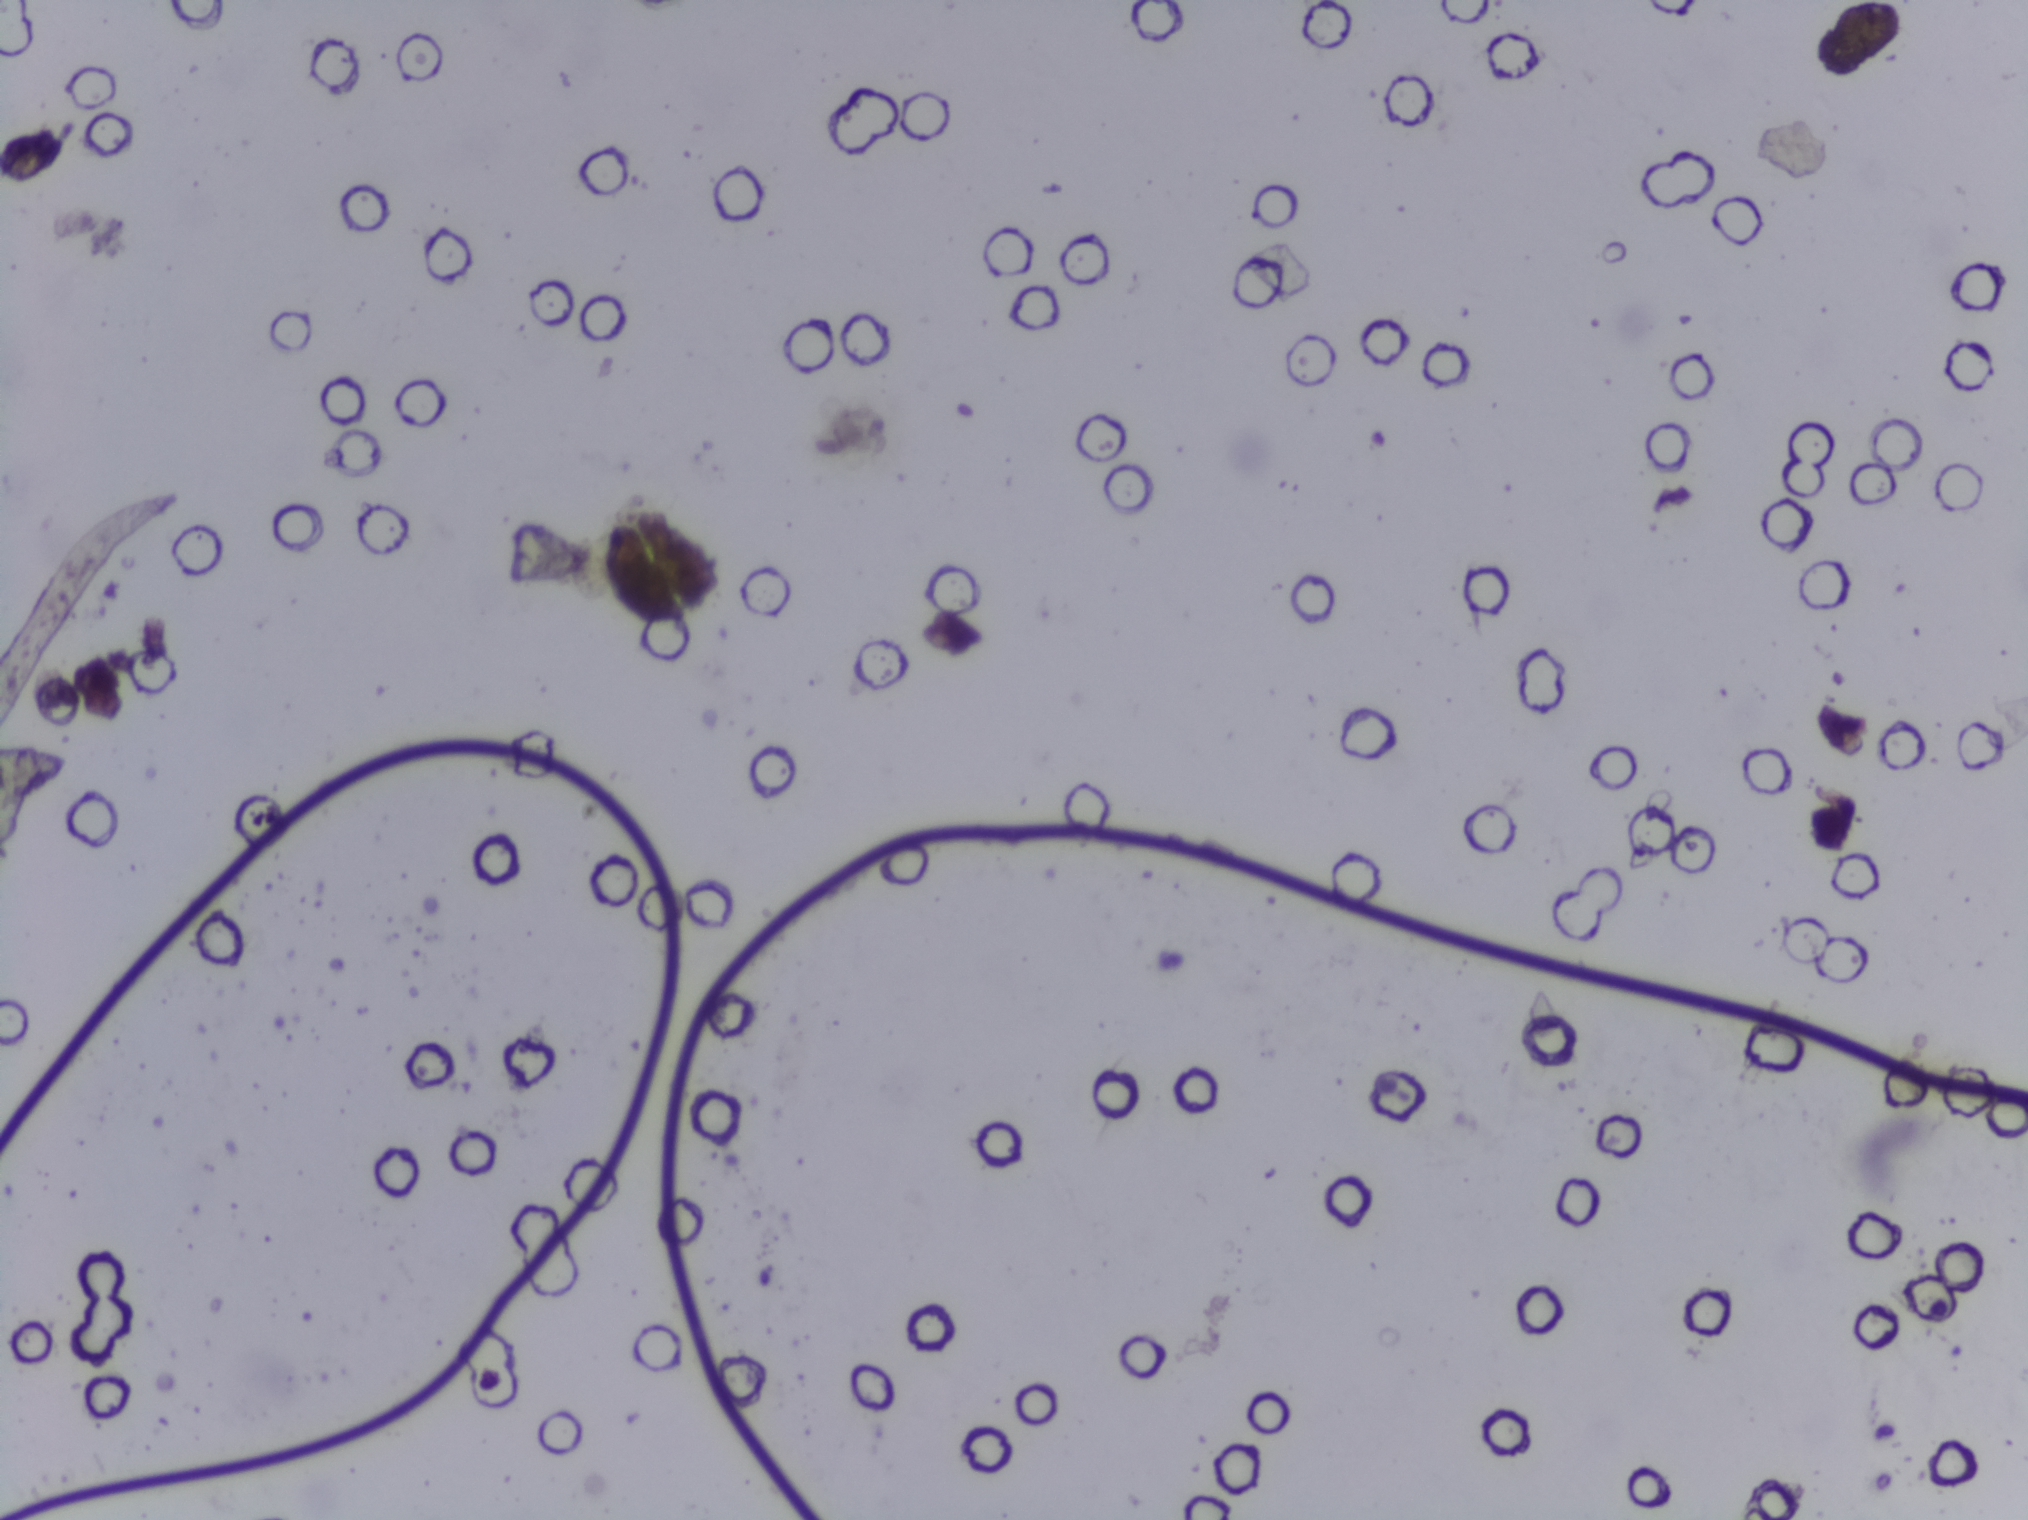
One field of view of a urine filter membrane, 4× objective, 2028 × 1520 pixels.
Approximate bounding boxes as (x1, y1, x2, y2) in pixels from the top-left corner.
No Schistosoma egg is outlined in this image's expert annotation.